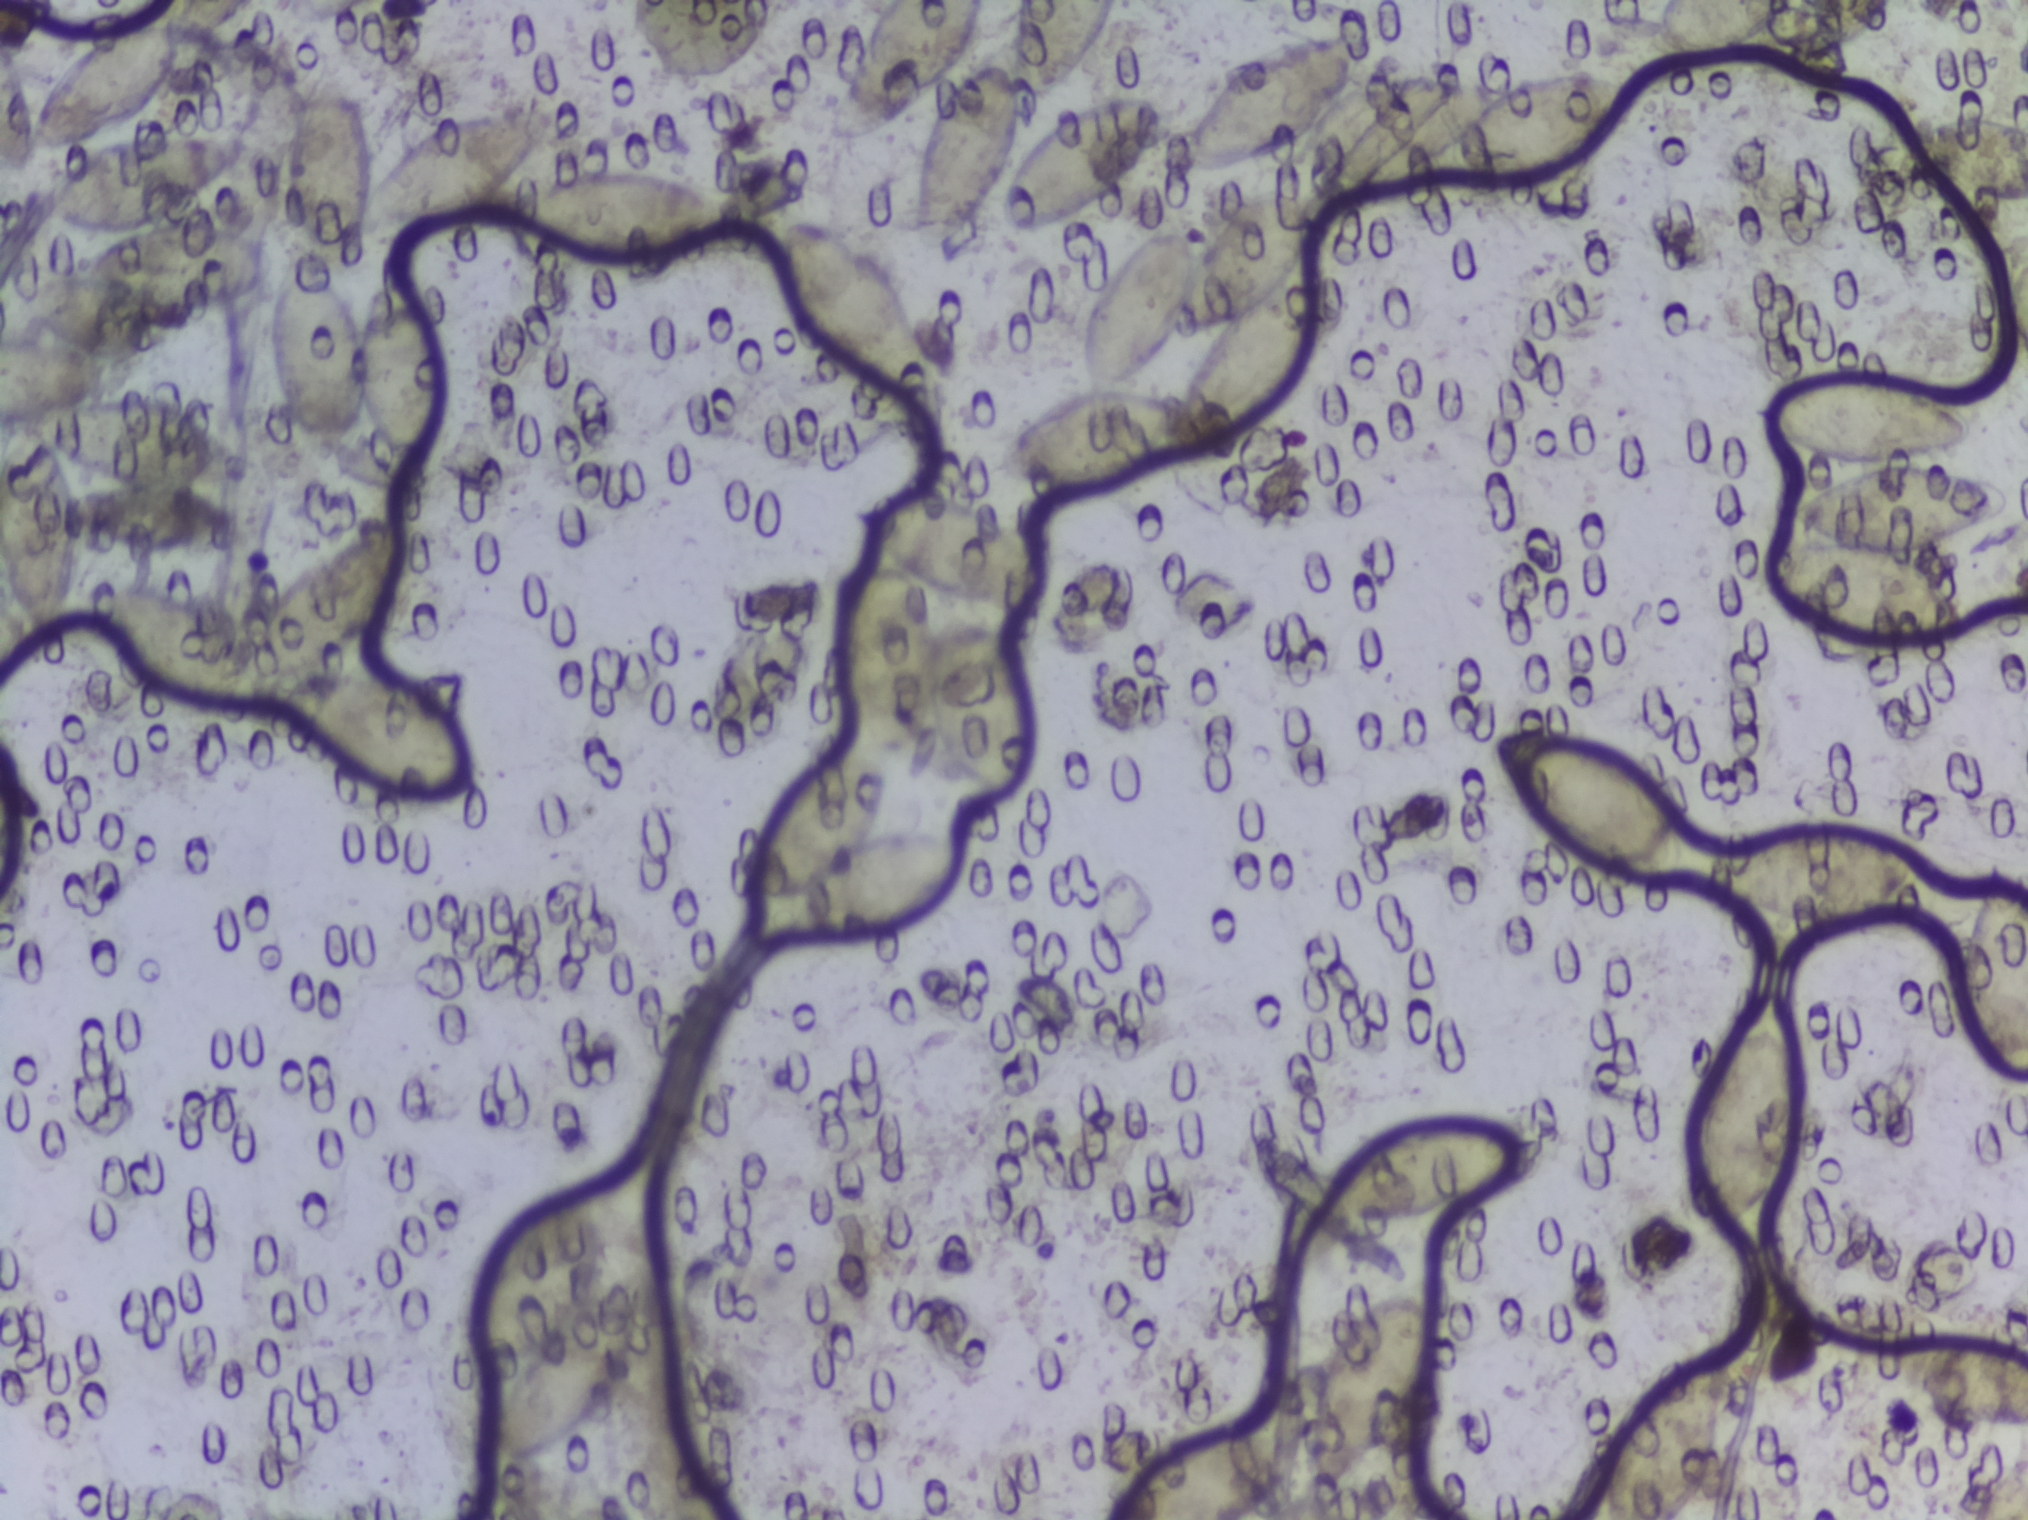
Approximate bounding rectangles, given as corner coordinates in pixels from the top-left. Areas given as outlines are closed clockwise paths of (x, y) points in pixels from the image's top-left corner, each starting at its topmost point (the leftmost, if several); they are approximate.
The expert annotation outlines Schistosoma eggs in 23 areas, left to right: outline (157, 23), (174, 29), (166, 84), (154, 104), (107, 132), (249, 136), (248, 159), (236, 174), (159, 227), (216, 226), (263, 241), (273, 252), (273, 275), (255, 296), (232, 305), (156, 313), (159, 347), (140, 361), (113, 364), (122, 374), (113, 389), (161, 390), (195, 405), (229, 435), (242, 454), (247, 487), (213, 497), (234, 509), (241, 525), (224, 546), (177, 555), (120, 548), (77, 529), (60, 630), (51, 639), (36, 639), (15, 613), (0, 570), (0, 340), (65, 348), (20, 311), (15, 291), (39, 276), (68, 274), (88, 253), (122, 238), (68, 230), (39, 209), (39, 199), (95, 138), (33, 151), (25, 175), (0, 163), (0, 38), (19, 64), (31, 129), (70, 56), (125, 27) (a cluster of eggs; reaching the left edge of the frame); outline (370, 527), (393, 527), (402, 542), (393, 599), (362, 640), (313, 670), (383, 671), (443, 702), (462, 727), (472, 757), (472, 791), (453, 808), (421, 808), (389, 797), (305, 747), (267, 713), (227, 719), (160, 699), (89, 642), (75, 619), (96, 592), (134, 589), (218, 611), (243, 635), (267, 592), (302, 571), (328, 544) (a cluster of eggs); outline (329, 56), (357, 91), (373, 176), (411, 135), (445, 114), (535, 107), (545, 116), (545, 137), (490, 203), (464, 220), (374, 228), (362, 253), (336, 275), (357, 326), (377, 277), (394, 268), (414, 275), (435, 312), (448, 400), (437, 451), (418, 480), (399, 470), (364, 420), (345, 460), (339, 466), (321, 463), (286, 422), (271, 373), (276, 299), (293, 239), (304, 242), (286, 179), (289, 135), (297, 99) (a cluster of eggs); box (x1=466, y1=1190, x2=631, y2=1465); box (x1=494, y1=167, x2=733, y2=270); outline (921, 489), (949, 489), (1005, 509), (1036, 531), (1050, 551), (1050, 591), (1039, 614), (984, 617), (1009, 633), (1028, 681), (1026, 777), (1013, 804), (997, 804), (957, 780), (934, 736), (913, 753), (885, 755), (884, 806), (872, 836), (916, 829), (966, 836), (968, 862), (960, 884), (920, 930), (858, 946), (781, 948), (774, 934), (786, 903), (735, 900), (734, 879), (777, 785), (805, 761), (866, 740), (841, 668), (837, 587), (859, 559), (875, 553), (845, 518), (845, 509) (a cluster of eggs); box (x1=775, y1=217, x2=942, y2=429); box (x1=827, y1=0, x2=987, y2=141) (reaching the top edge of the frame); box (x1=917, y1=0, x2=1161, y2=251) (reaching the top edge of the frame); box (x1=988, y1=192, x2=1327, y2=497) (a cluster of eggs); box (x1=1105, y1=1423, x2=1296, y2=1519) (reaching the bottom edge of the frame); box (x1=1180, y1=30, x2=1630, y2=185); box (x1=1303, y1=1283, x2=1442, y2=1488); box (x1=1328, y1=1120, x2=1531, y2=1218); box (x1=1494, y1=729, x2=1690, y2=884); box (x1=1597, y1=1354, x2=1722, y2=1519) (reaching the bottom edge of the frame); box (x1=1647, y1=0, x2=1793, y2=58) (reaching the top edge of the frame); box (x1=1695, y1=1017, x2=1800, y2=1228); box (x1=1707, y1=821, x2=1926, y2=932); box (x1=1751, y1=379, x2=2006, y2=646); box (x1=1886, y1=1331, x2=2027, y2=1431) (reaching the right edge of the frame); box (x1=1902, y1=110, x2=2027, y2=206) (reaching the right edge of the frame); box (x1=1953, y1=859, x2=2027, y2=1088) (reaching the right edge of the frame). A single outlined area may contain several eggs.
Urine filter membrane photographed through a 4× microscope objective.